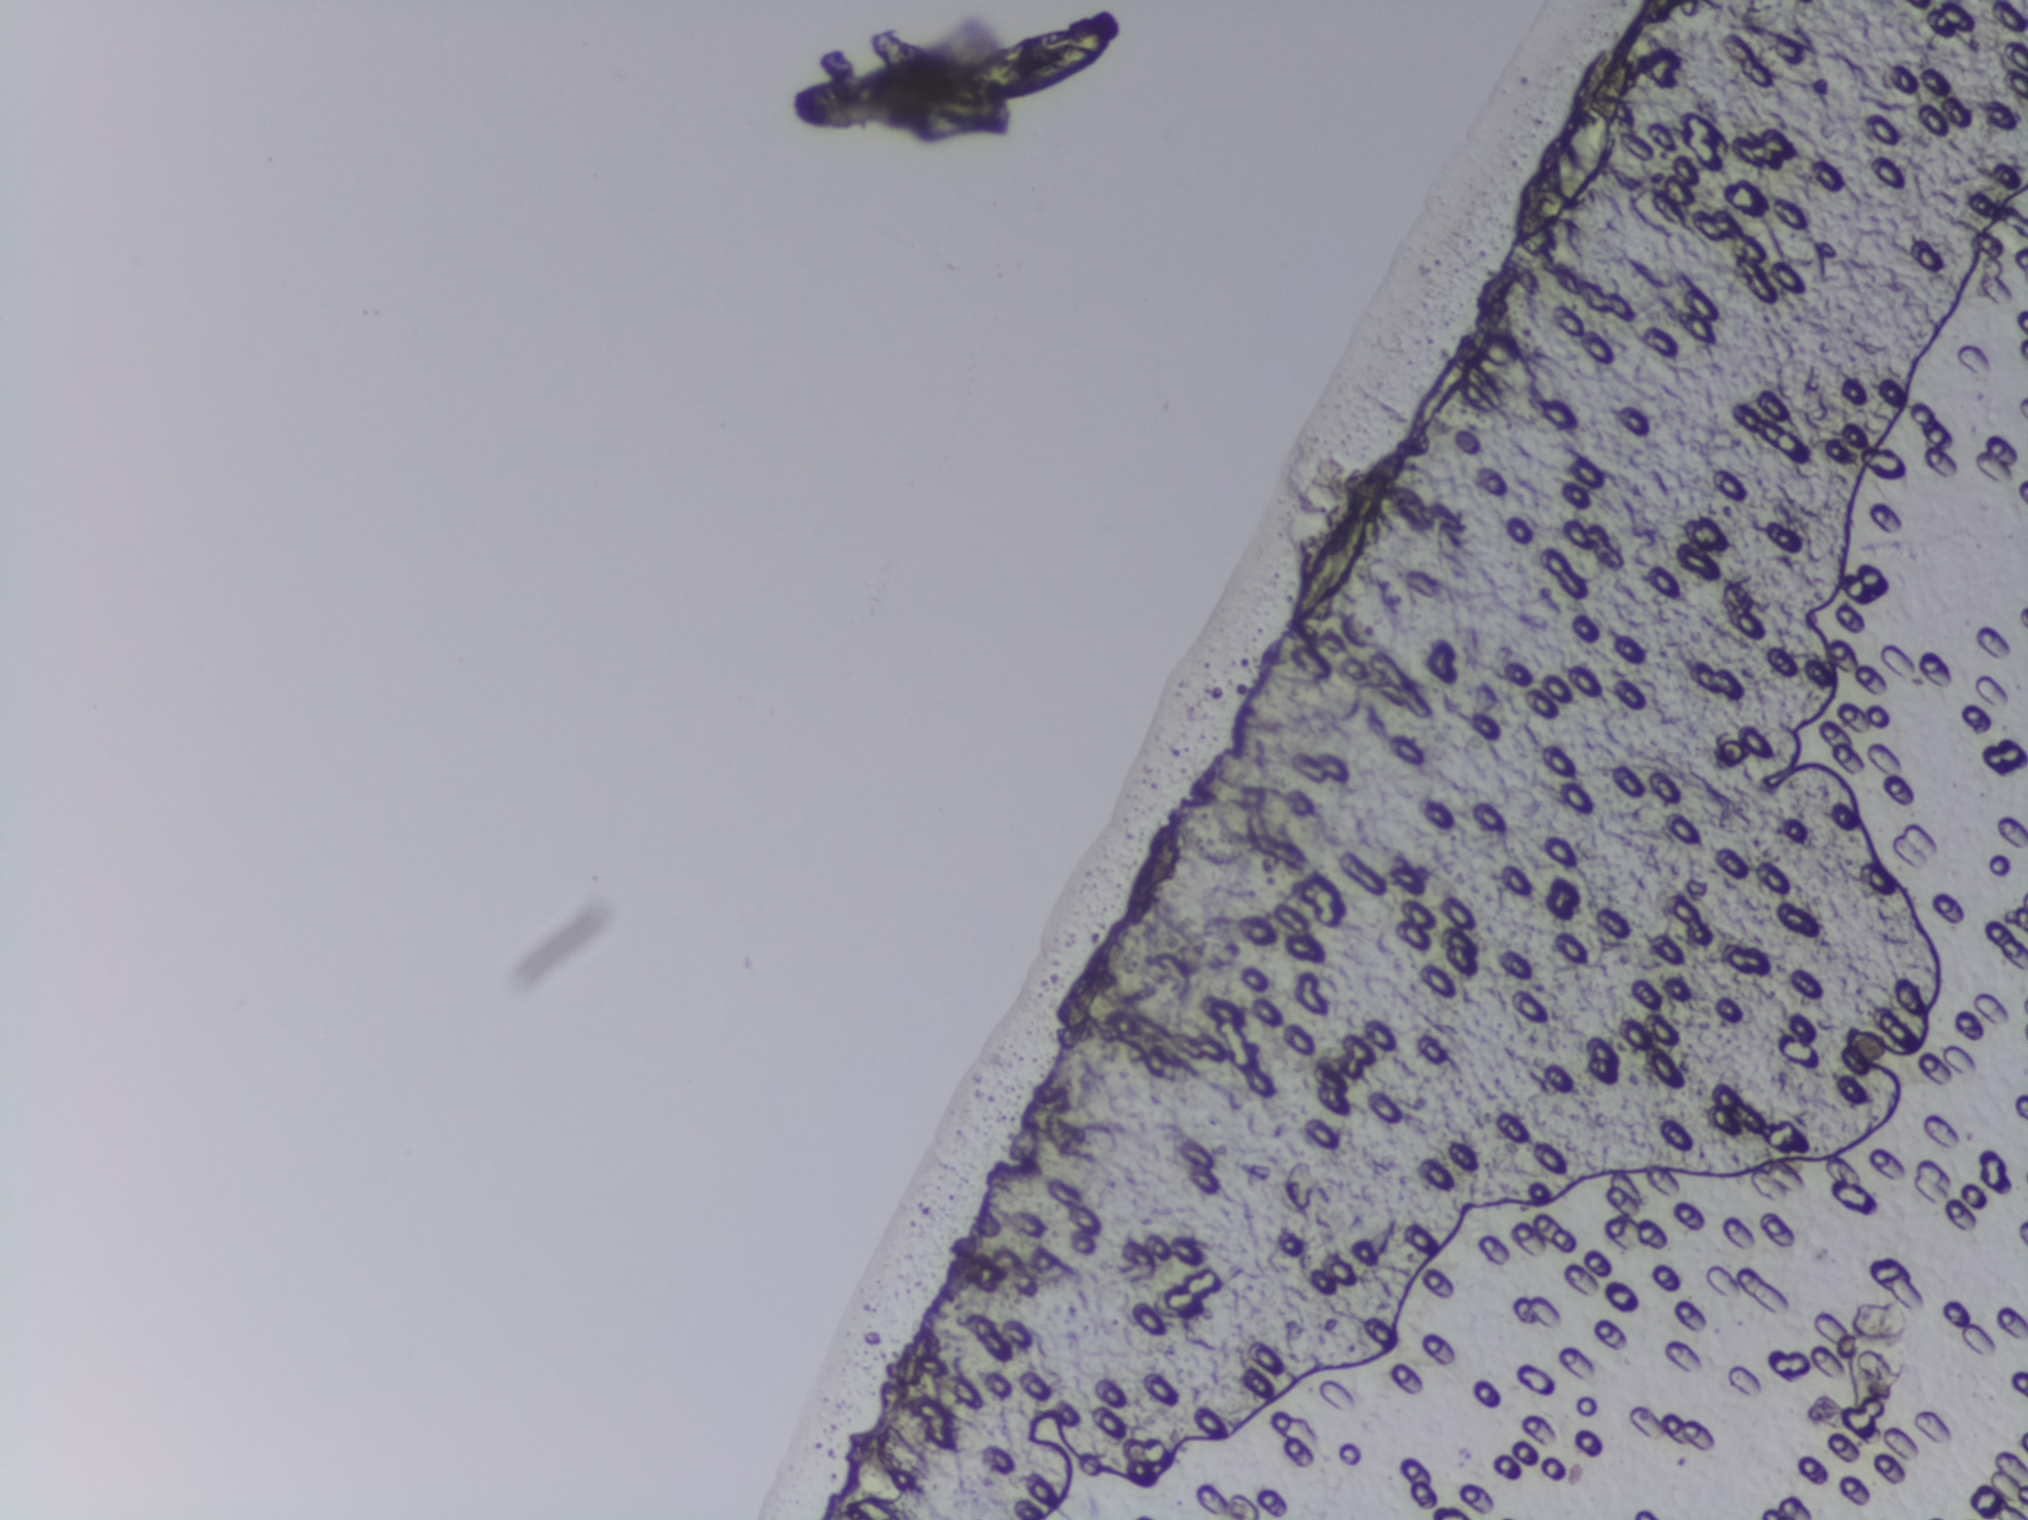
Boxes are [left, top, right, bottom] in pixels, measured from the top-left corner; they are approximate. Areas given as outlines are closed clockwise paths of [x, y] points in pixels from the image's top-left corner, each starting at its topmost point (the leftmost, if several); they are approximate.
The expert annotation outlines no Schistosoma egg in this image.
Microscope photograph (4× objective) of a membrane that a urine sample was filtered through.